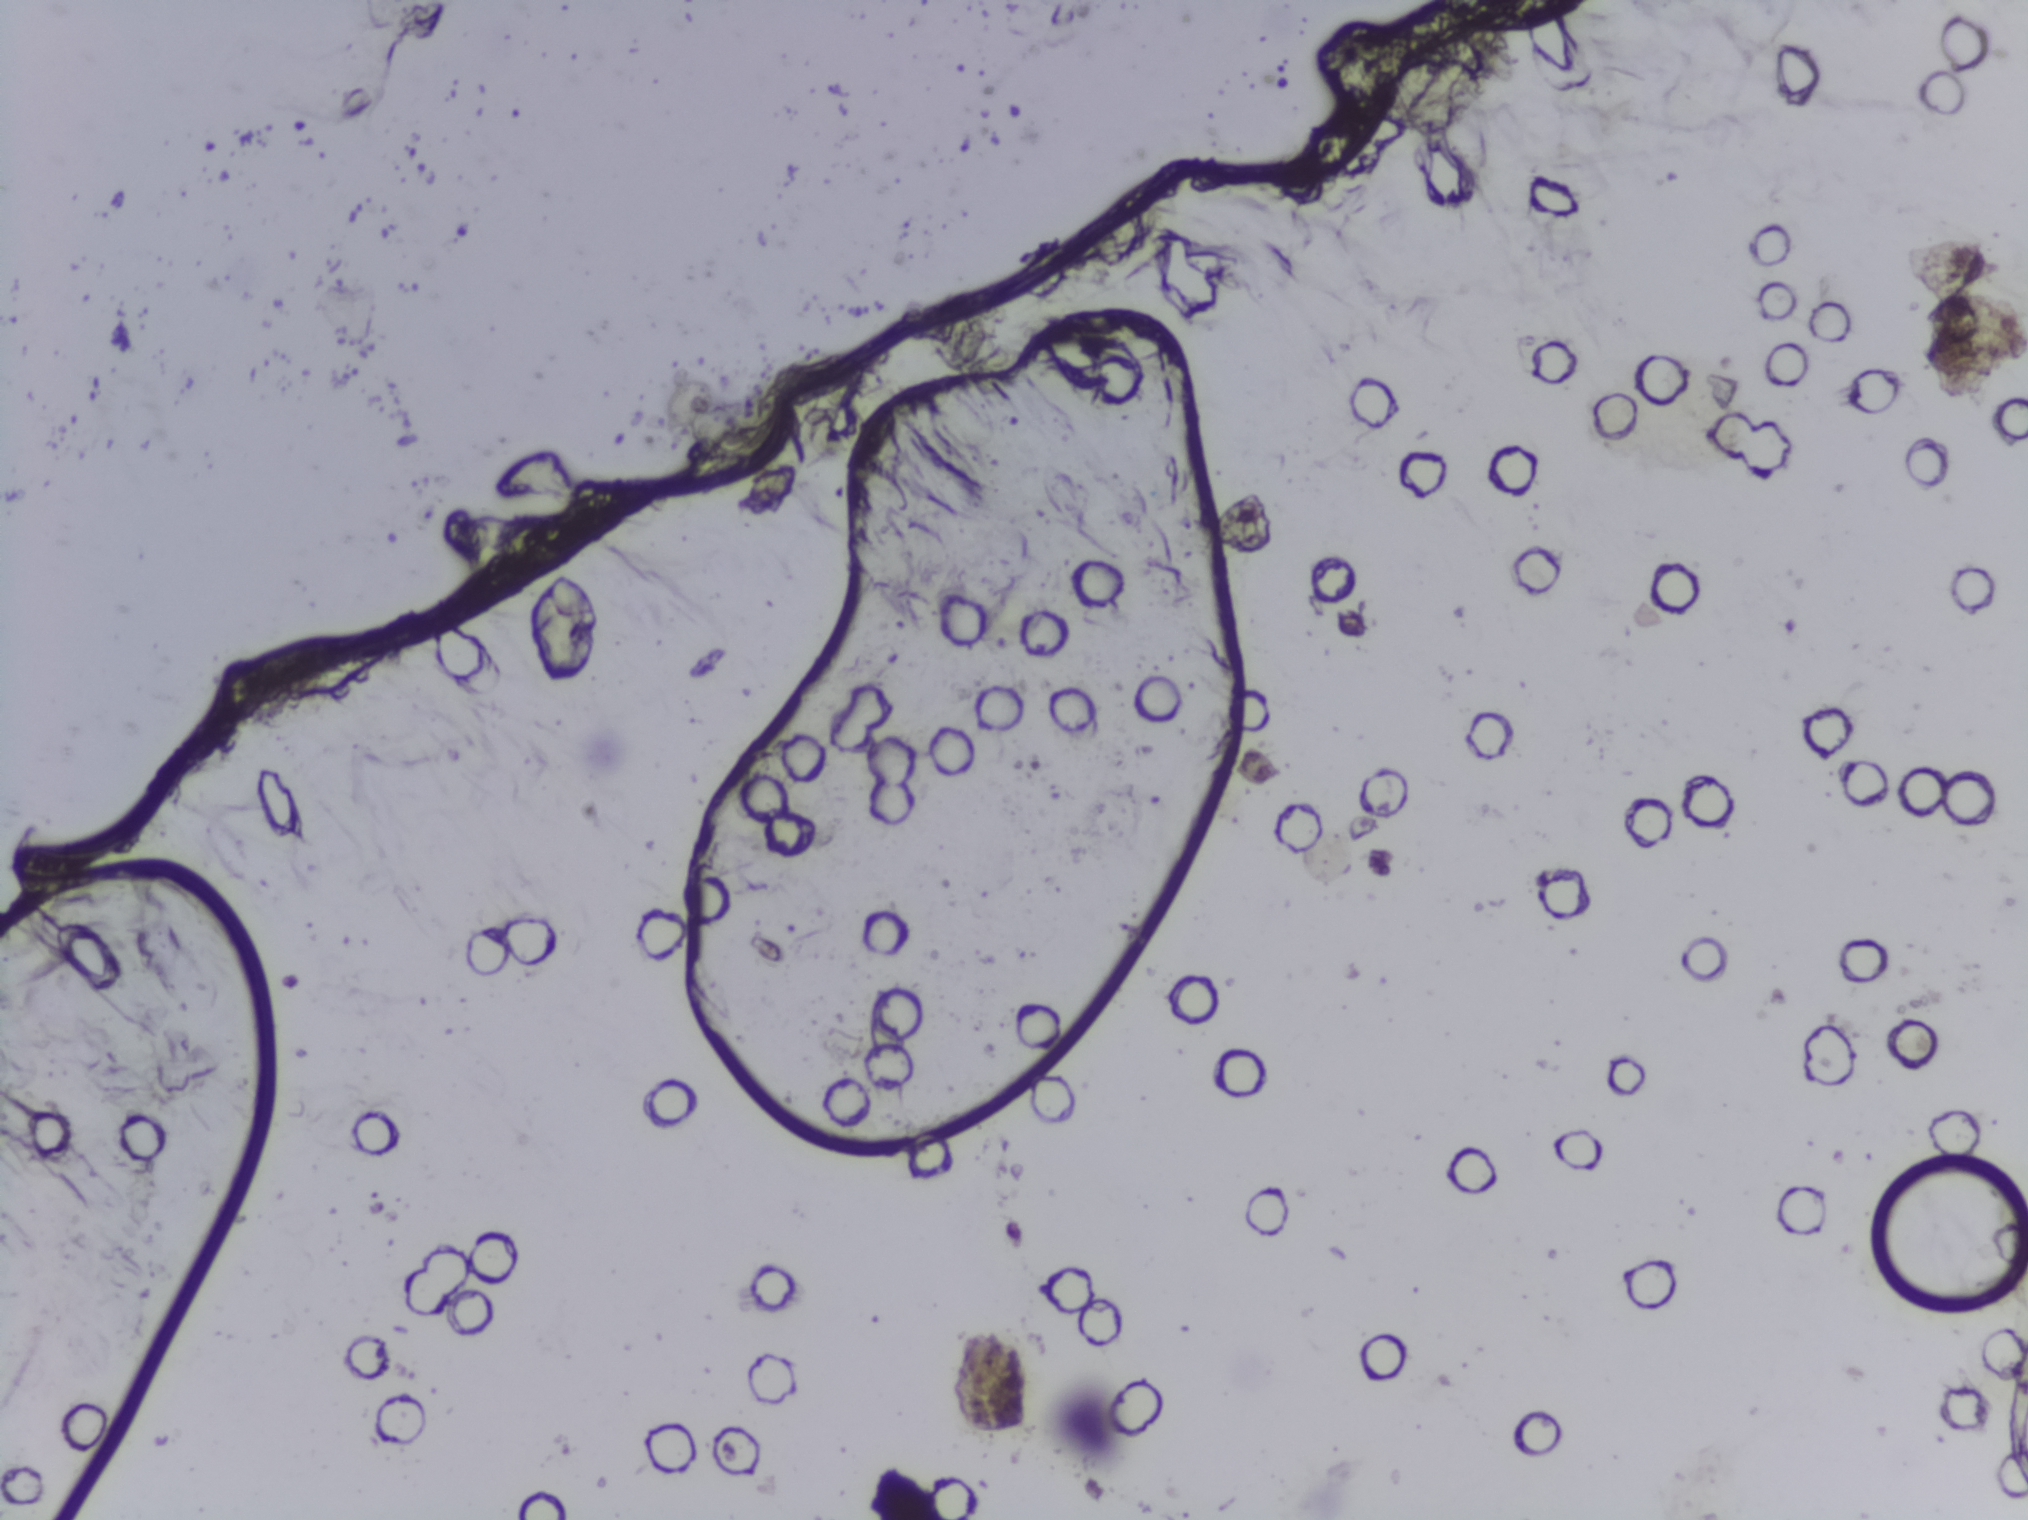
Urine filtration membrane under a 4× objective, photographed by an automated digital microscope.
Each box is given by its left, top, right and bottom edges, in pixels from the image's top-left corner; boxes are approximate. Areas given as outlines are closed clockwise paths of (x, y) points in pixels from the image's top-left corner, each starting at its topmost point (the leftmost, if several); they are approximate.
The expert annotation outlines no Schistosoma egg in this image.